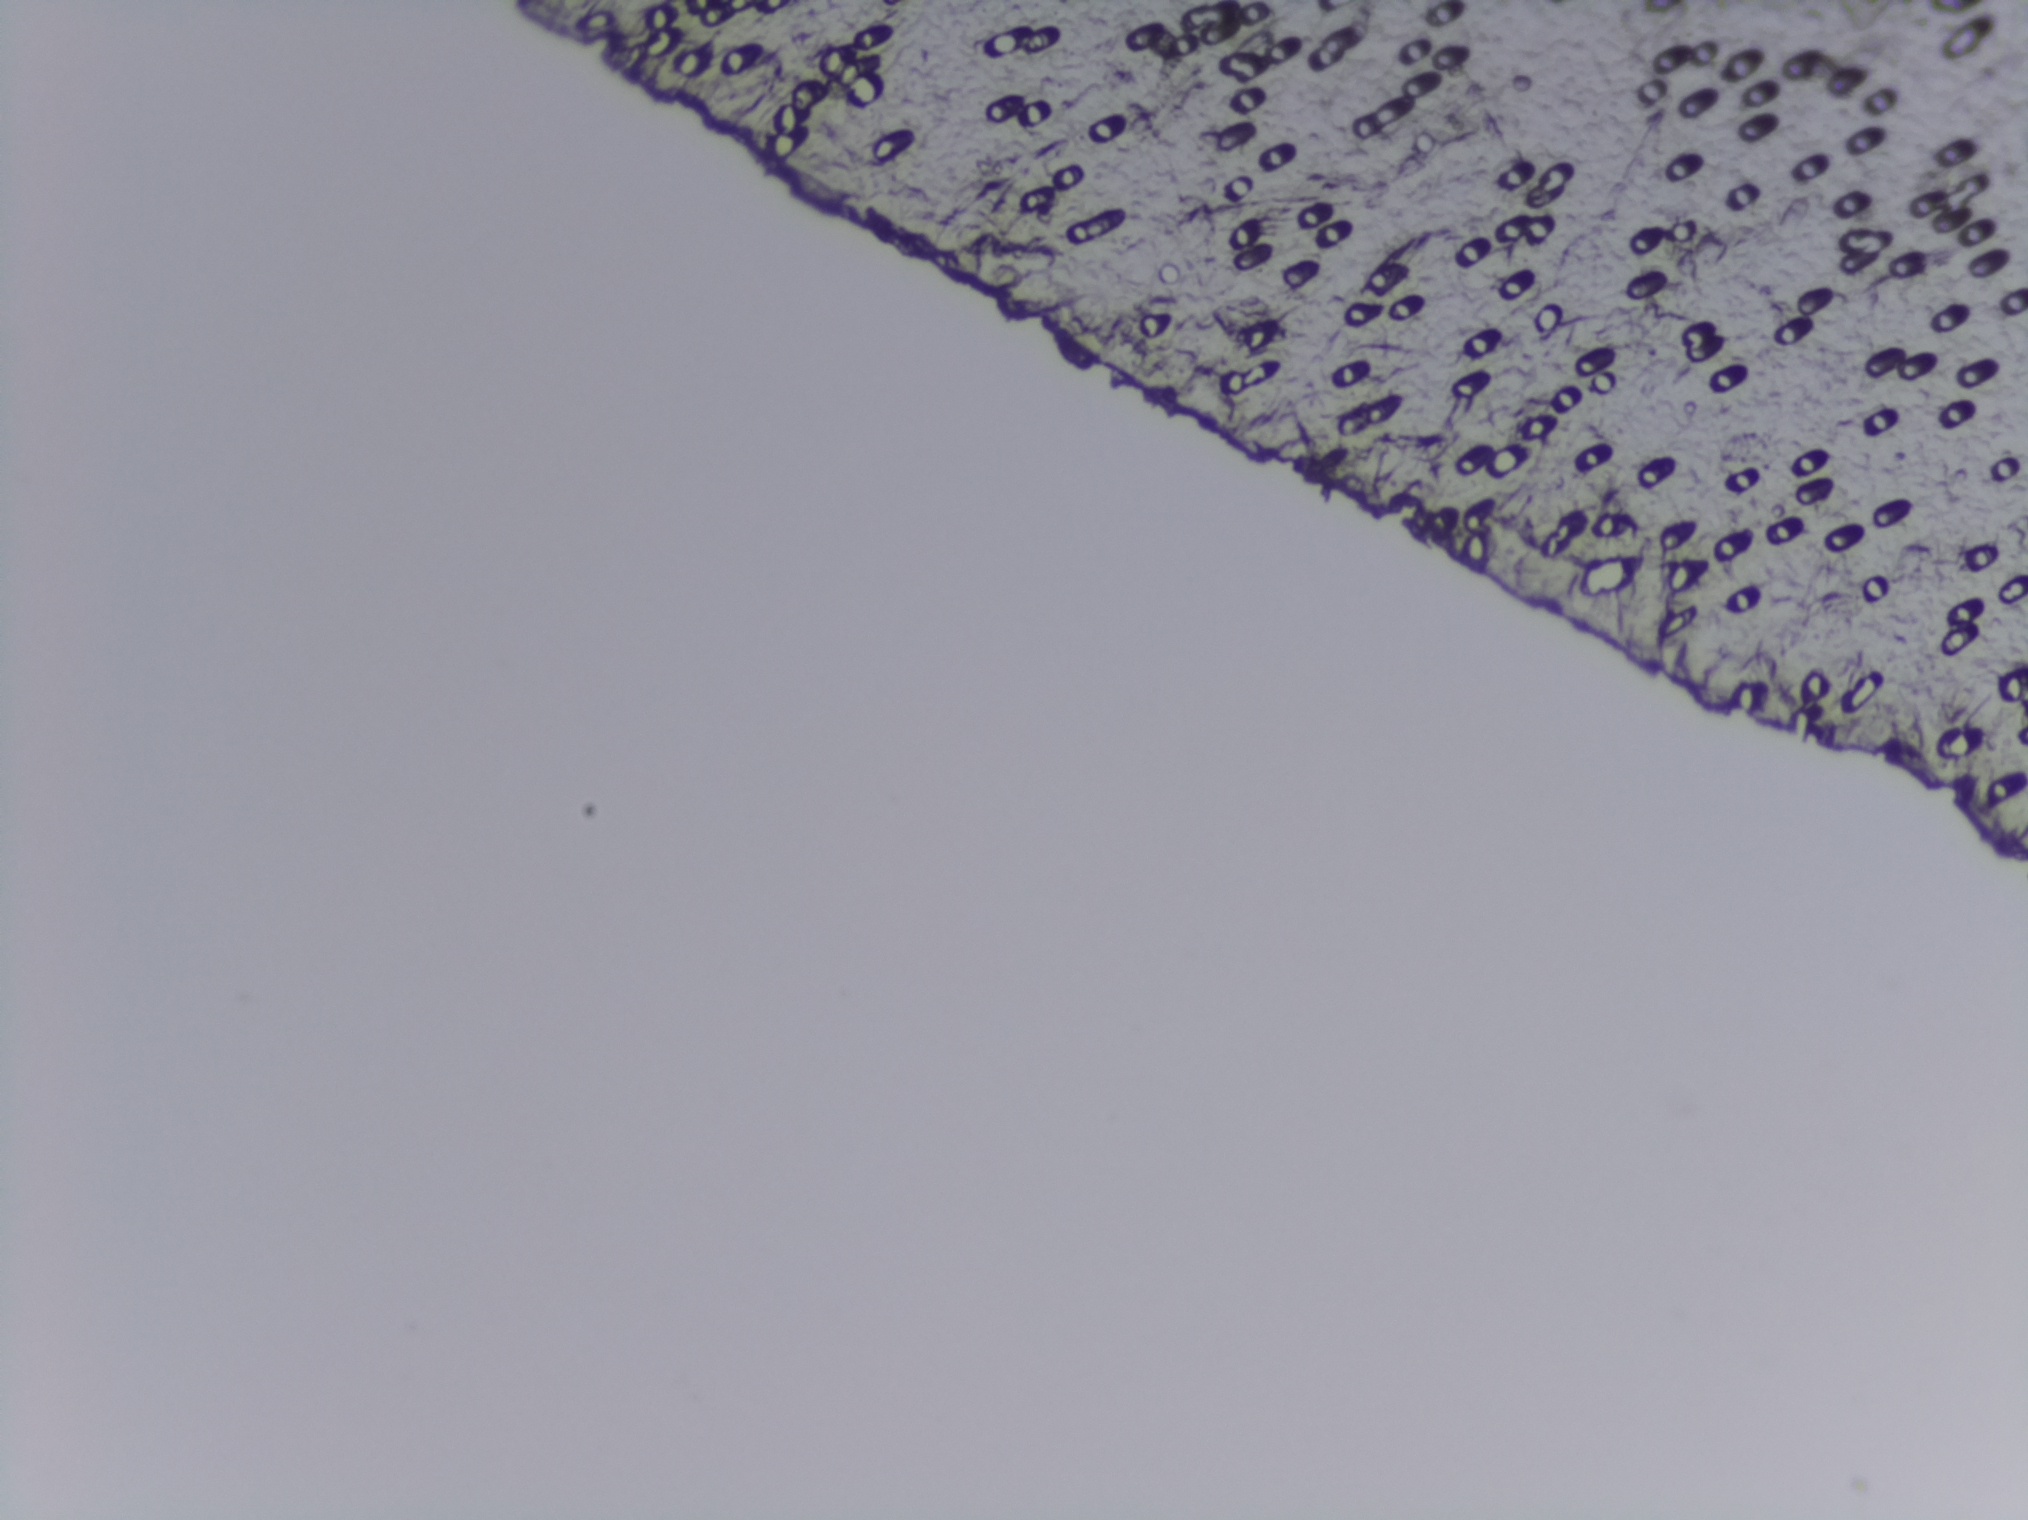
Photomicrograph of a urine filtration membrane, 4× objective.
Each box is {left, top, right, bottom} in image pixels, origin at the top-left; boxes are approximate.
The expert annotation outlines no Schistosoma egg in this image.